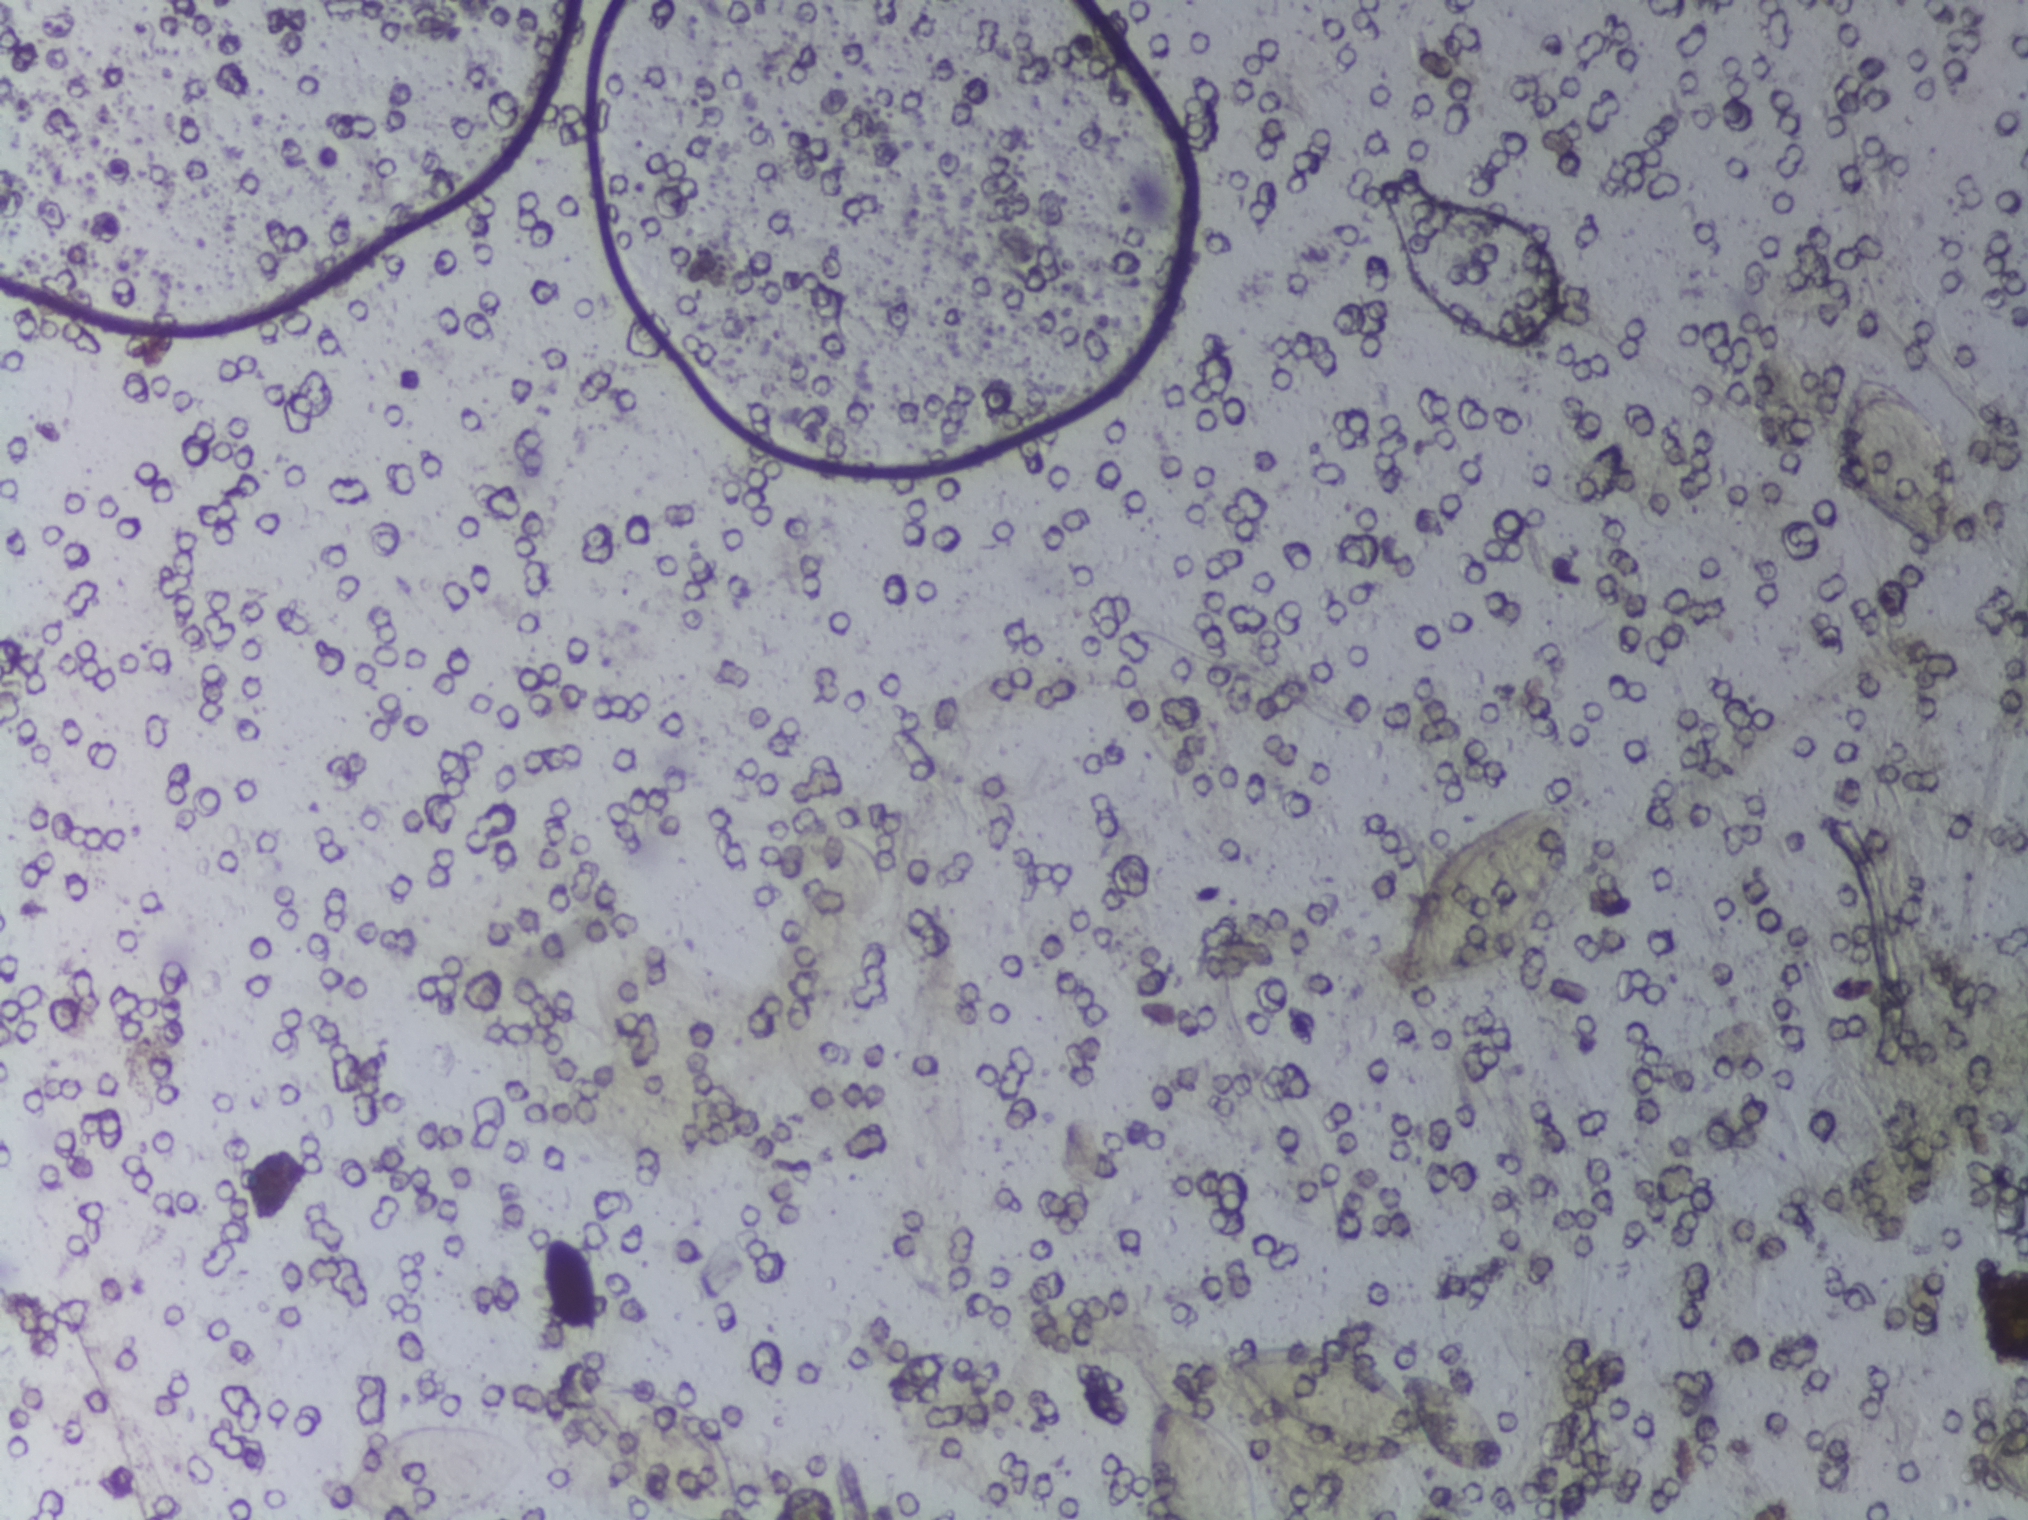
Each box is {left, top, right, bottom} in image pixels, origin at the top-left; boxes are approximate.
Schistosoma eggs are outlined in the expert annotation at {327, 1423, 532, 1519} (reaching the bottom edge of the frame); {556, 1371, 745, 1519} (reaching the bottom edge of the frame); {1145, 1397, 1263, 1519} (reaching the bottom edge of the frame); {1220, 1339, 1503, 1481}; {1390, 797, 1574, 999}; {1837, 365, 1962, 554}; {1972, 1413, 2027, 1504} (reaching the right edge of the frame). The marked pixels themselves, not the boxes around them, cover about 3.6% of the image. Eggs that touch can end up inside the same outlined area.
Photograph from an automated digital microscope: urine filter membrane, 4× objective.